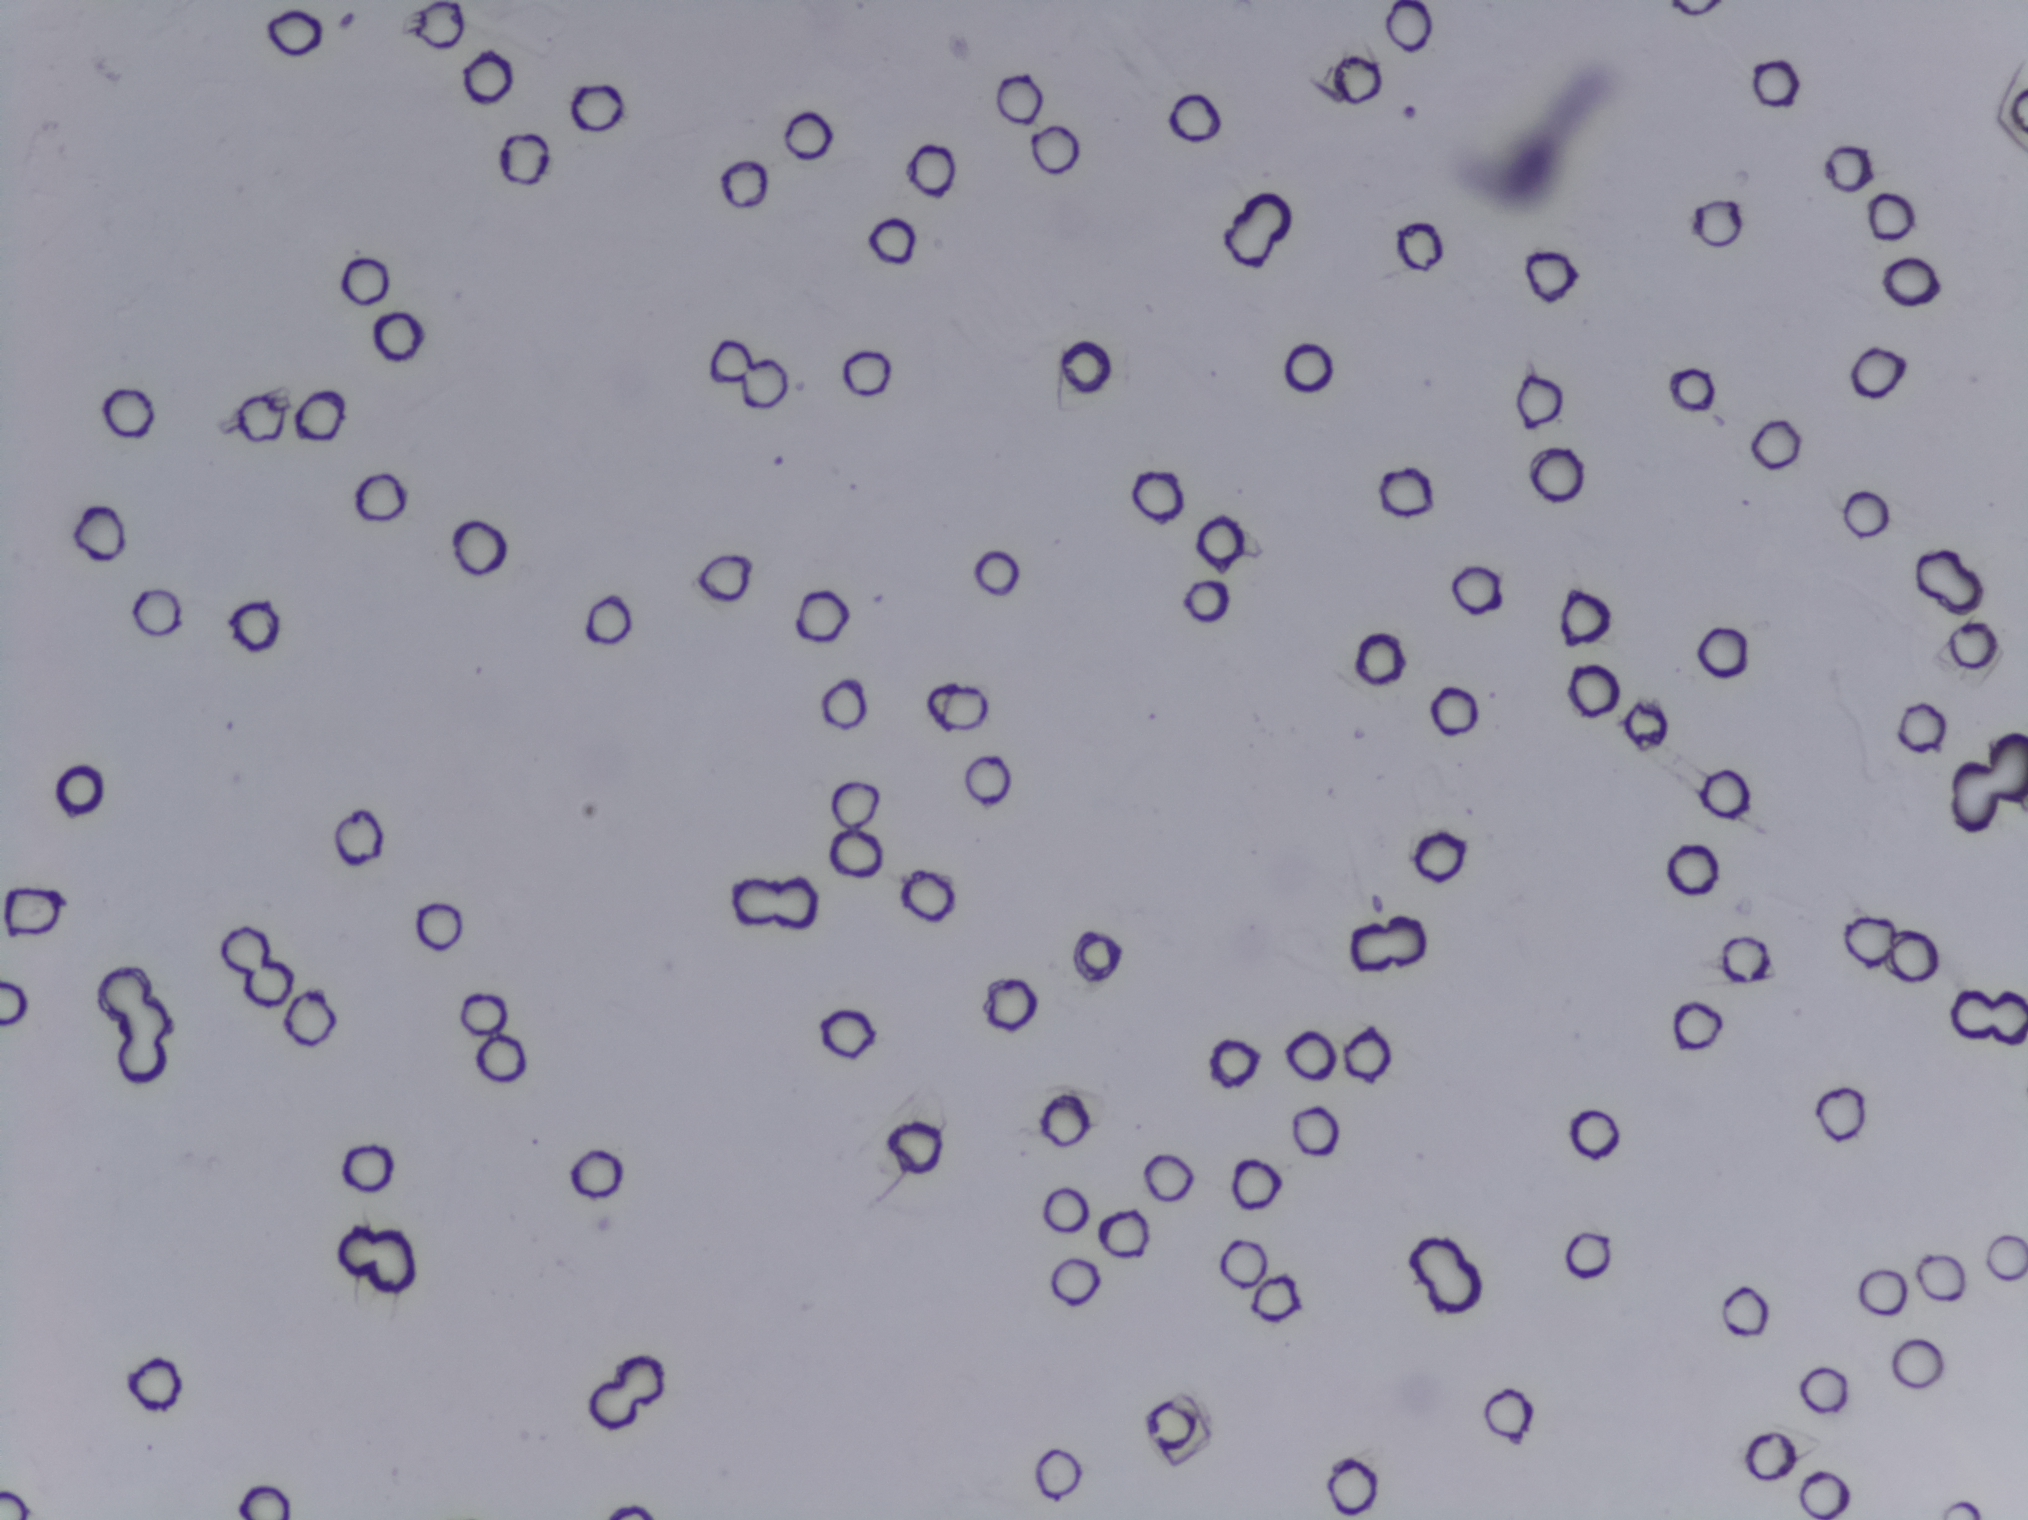
One field of view of a urine filter membrane, 4× objective, 2028 × 1520 pixels.
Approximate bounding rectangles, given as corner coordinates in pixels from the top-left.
No area of this image was outlined as a Schistosoma egg.